One field of view of a urine filter membrane, 4× objective, 2028 × 1520 pixels.
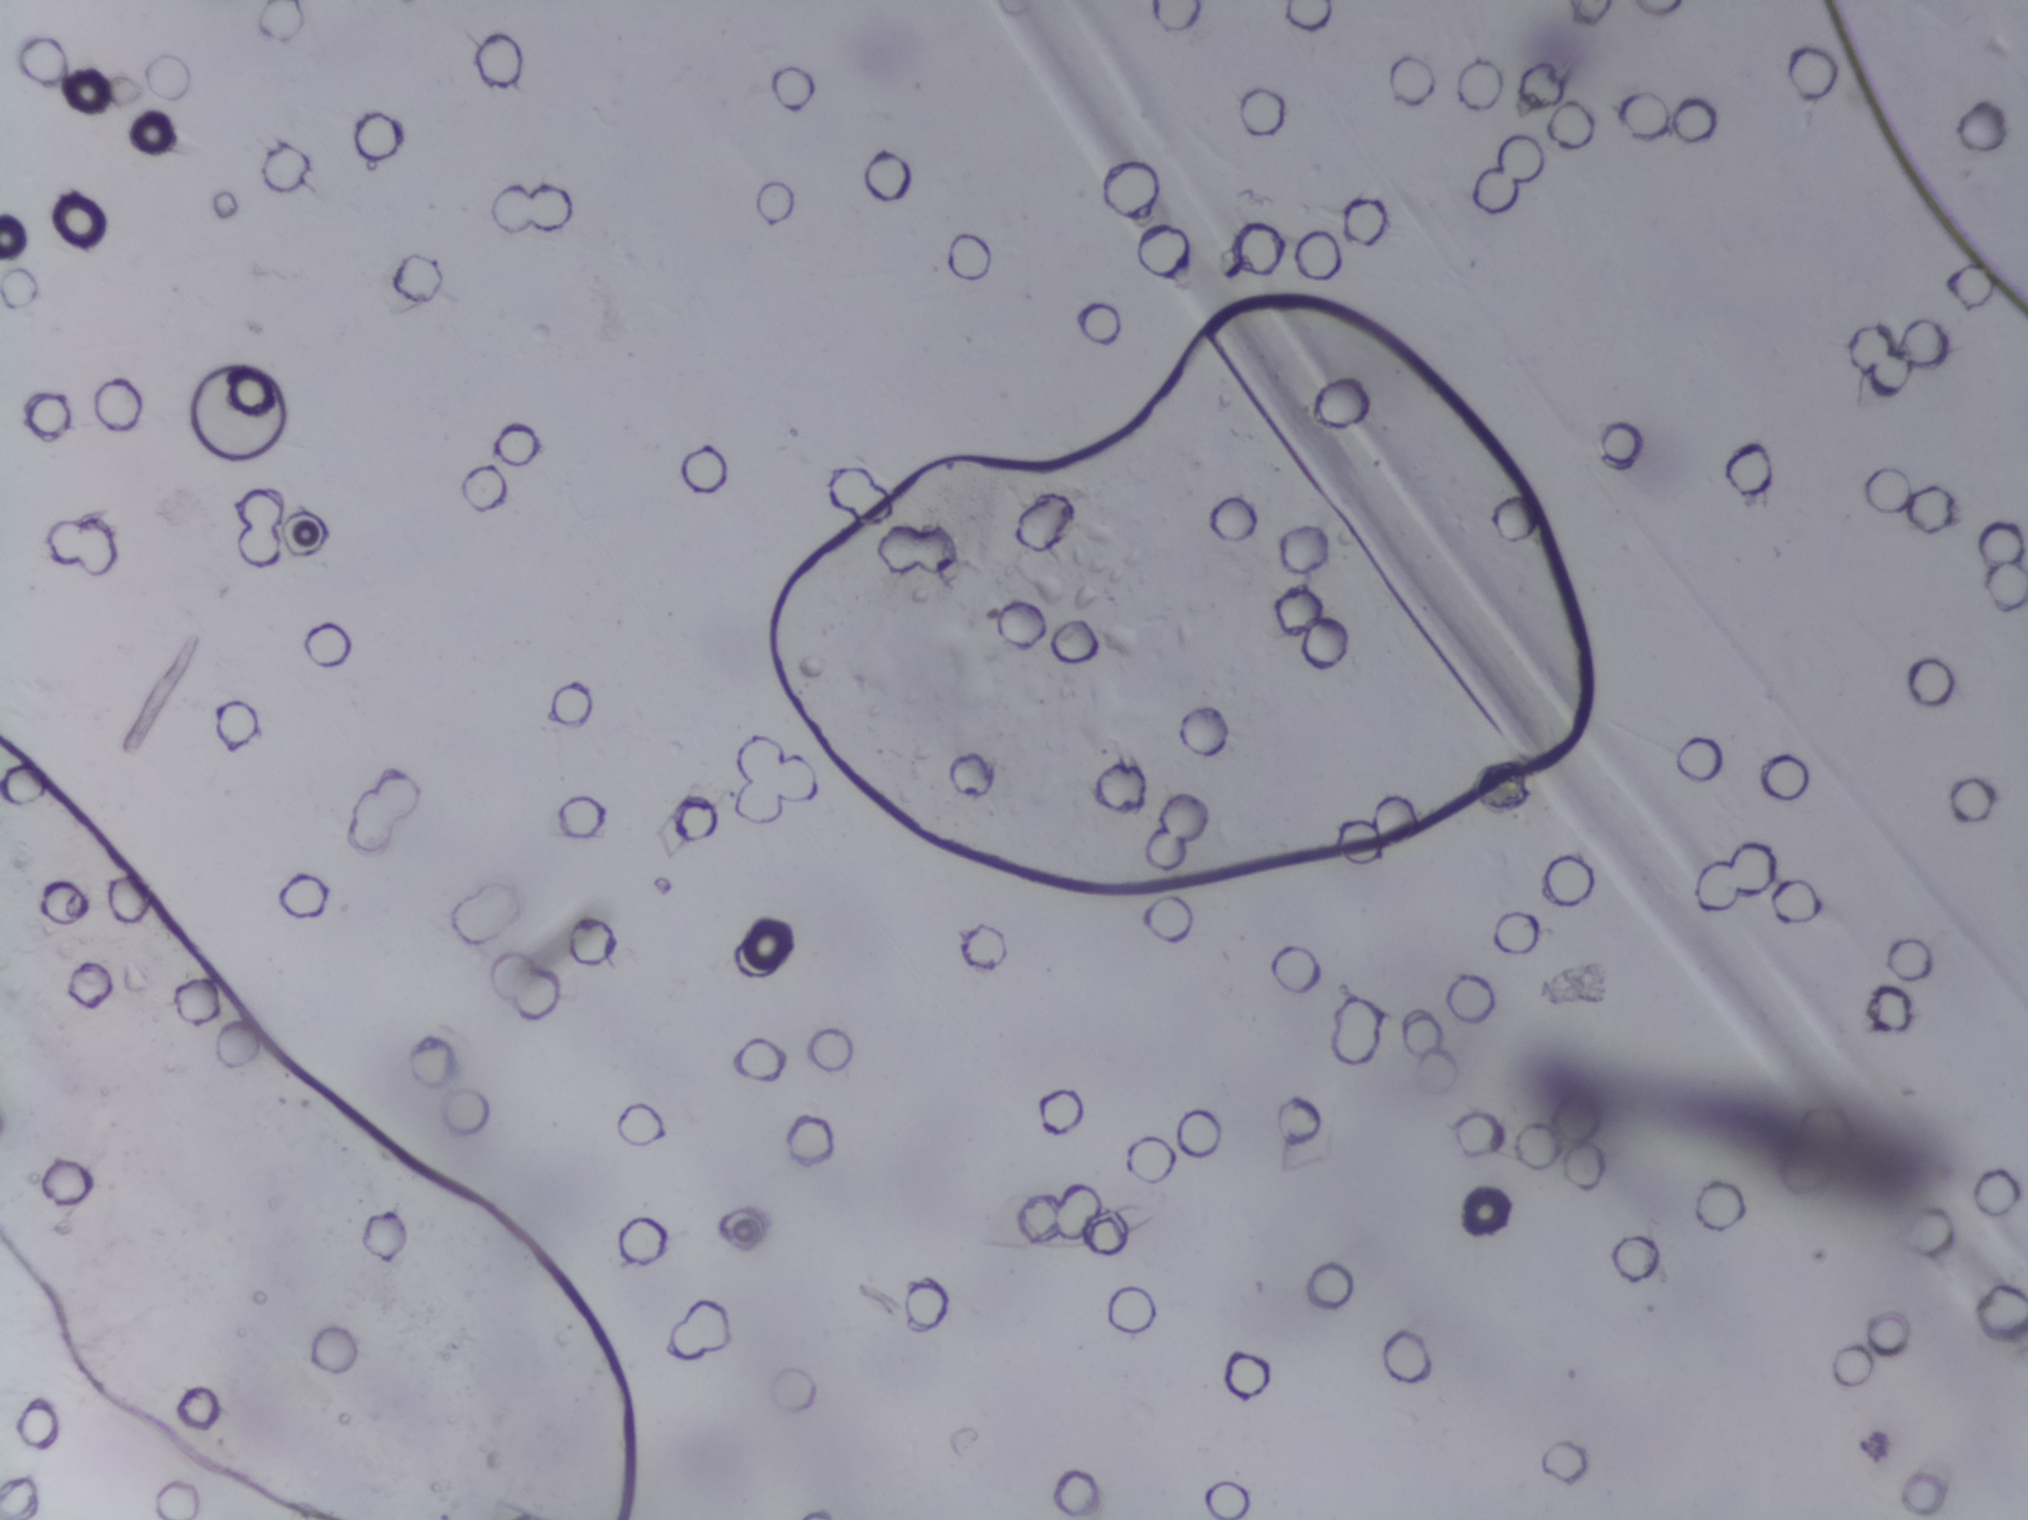
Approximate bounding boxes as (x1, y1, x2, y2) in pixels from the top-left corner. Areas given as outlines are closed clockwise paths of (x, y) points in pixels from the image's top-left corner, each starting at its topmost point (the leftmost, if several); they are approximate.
No area of this image was outlined as a Schistosoma egg.